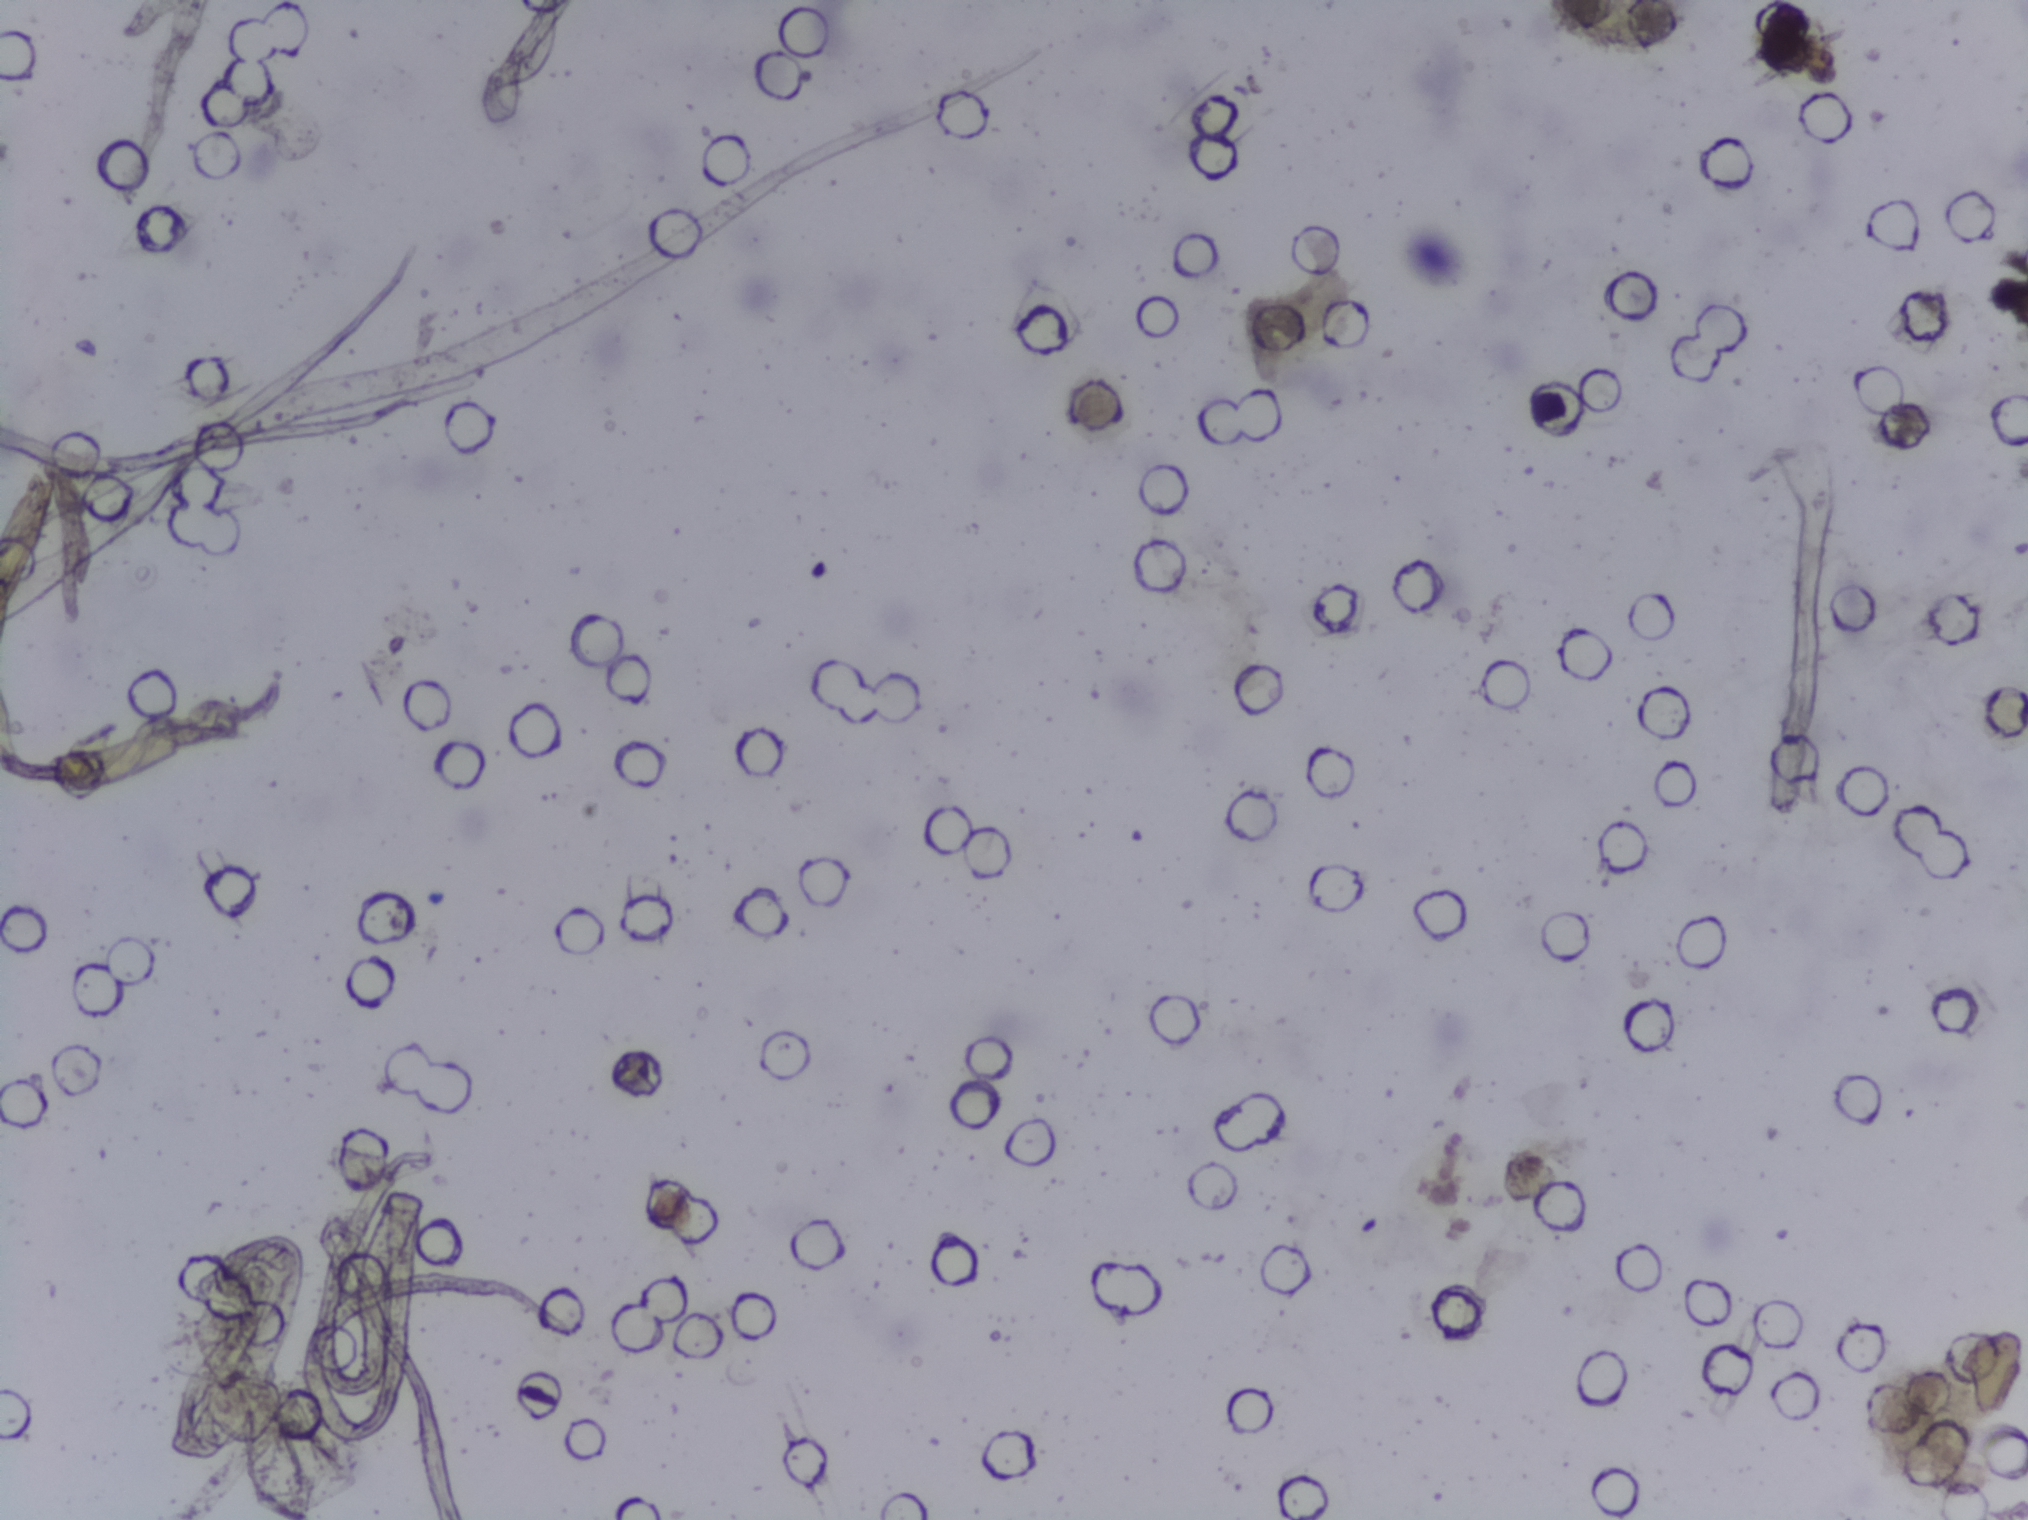
Microscope photograph (4× objective) of a membrane that a urine sample was filtered through. The image covers about 1.5 × 1.1 mm of the membrane.
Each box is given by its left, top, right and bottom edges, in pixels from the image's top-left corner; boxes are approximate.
The expert annotation marks no Schistosoma egg in this field of view.